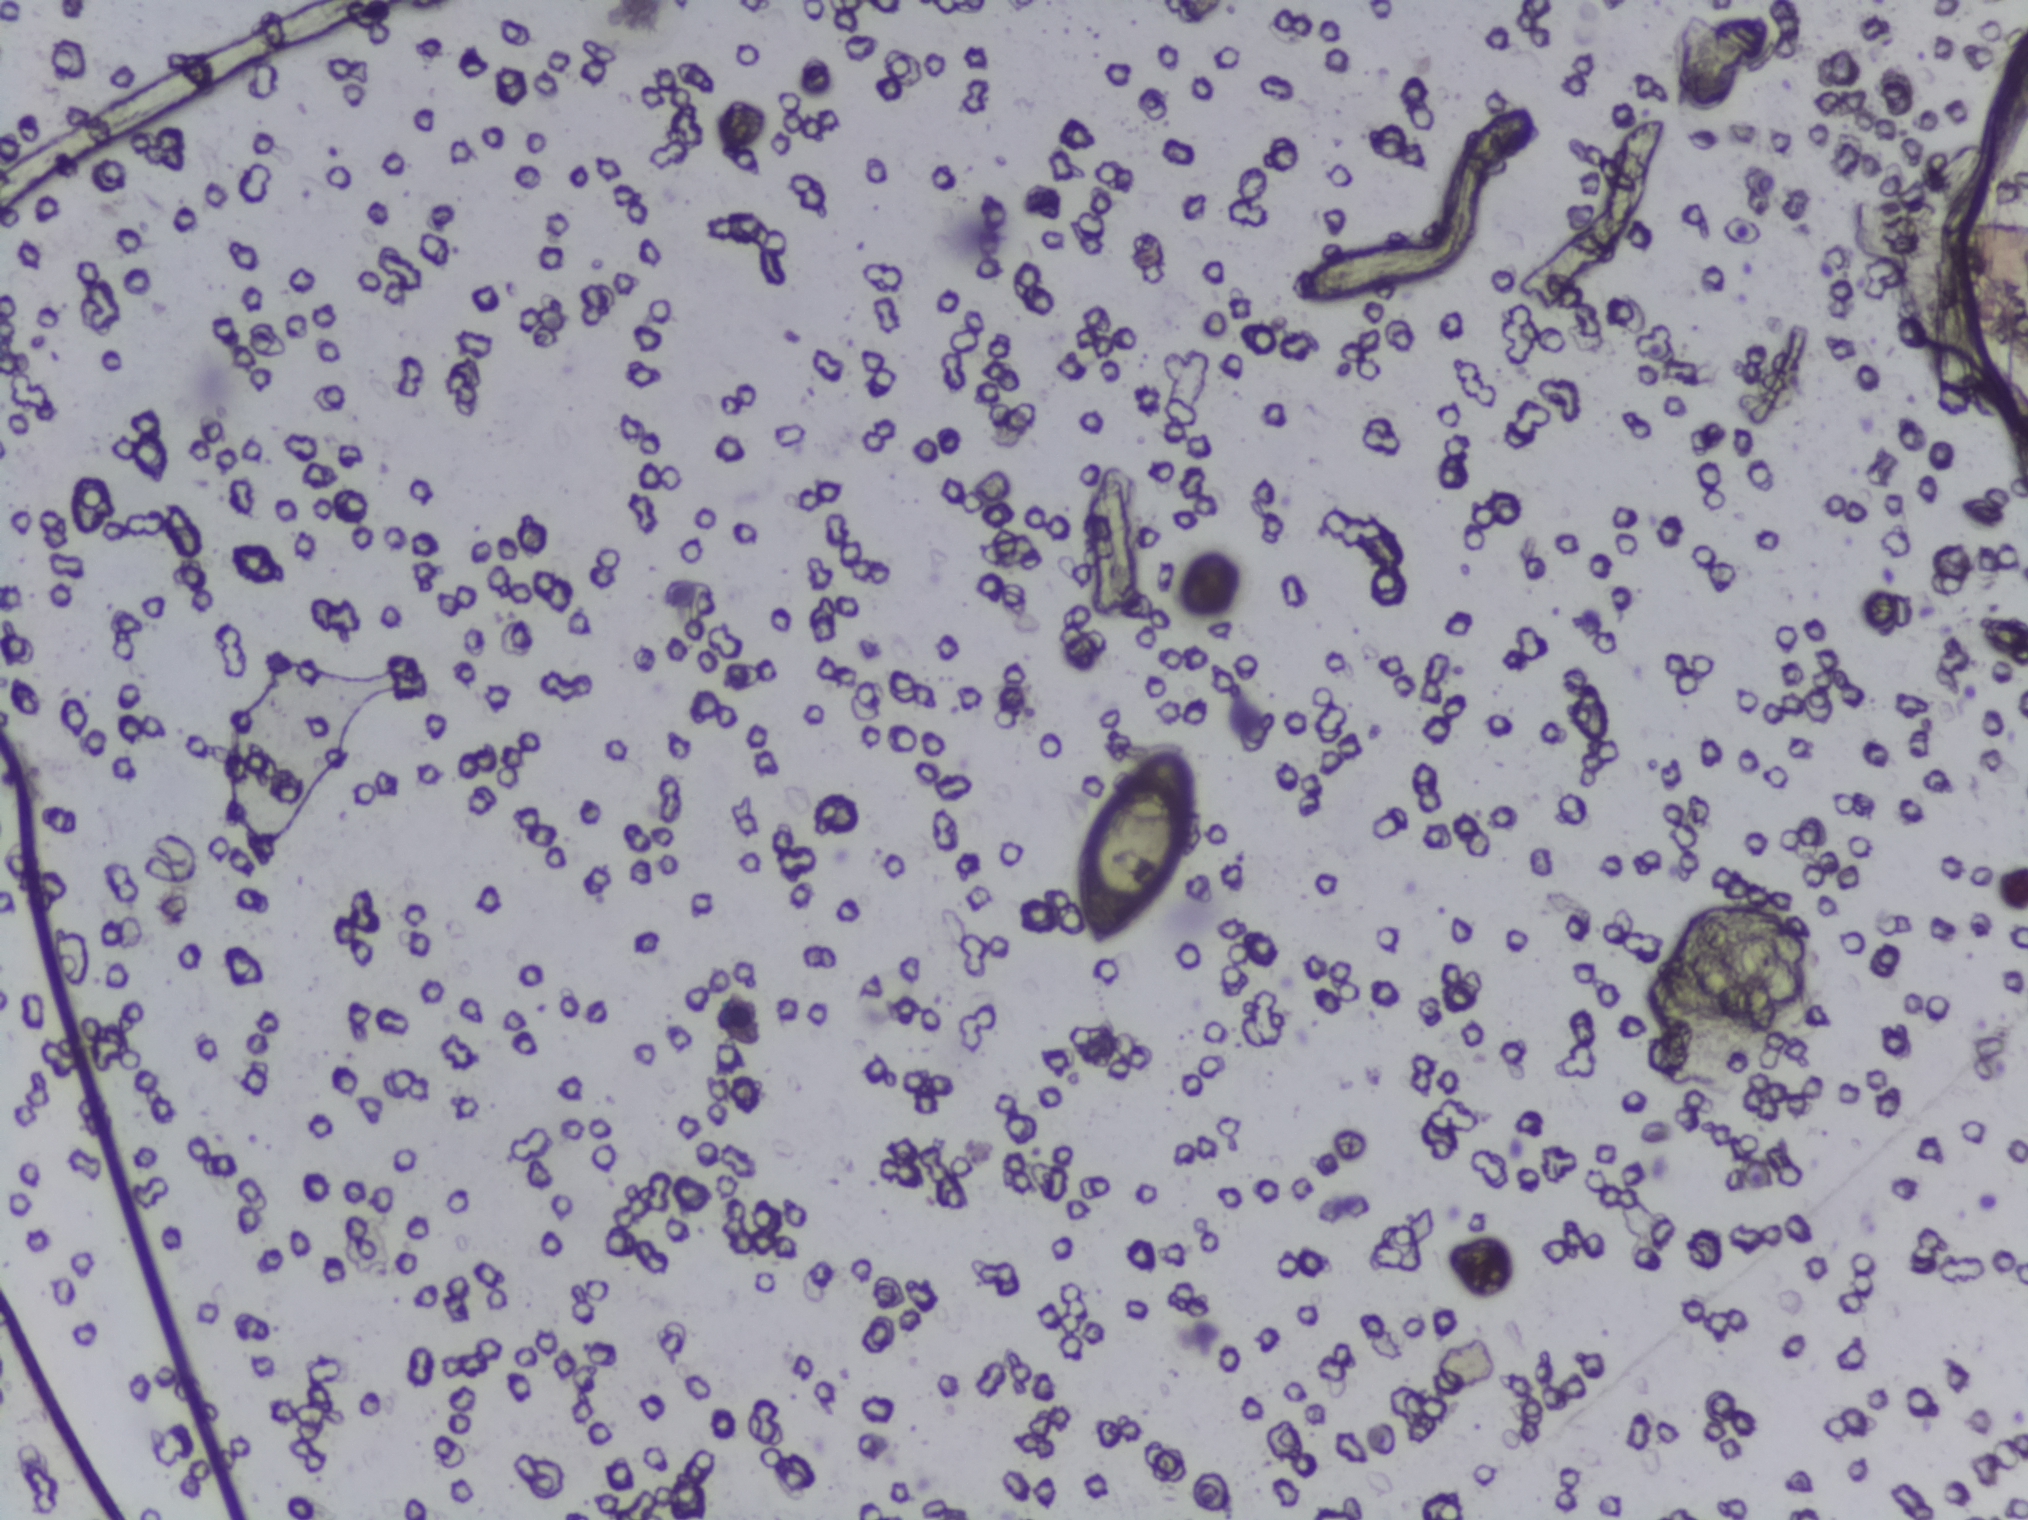
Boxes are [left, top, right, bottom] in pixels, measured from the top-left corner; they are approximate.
One area of this image is outlined as Schistosoma eggs: [1079, 748, 1194, 947]. About 0.5% of the image's pixels are marked (the marked pixels themselves, not the box around them). Eggs that touch can end up inside the same outlined area.
Urine filtration membrane under a 4× objective, photographed by an automated digital microscope.